Photomicrograph of a urine filtration membrane, 4× objective.
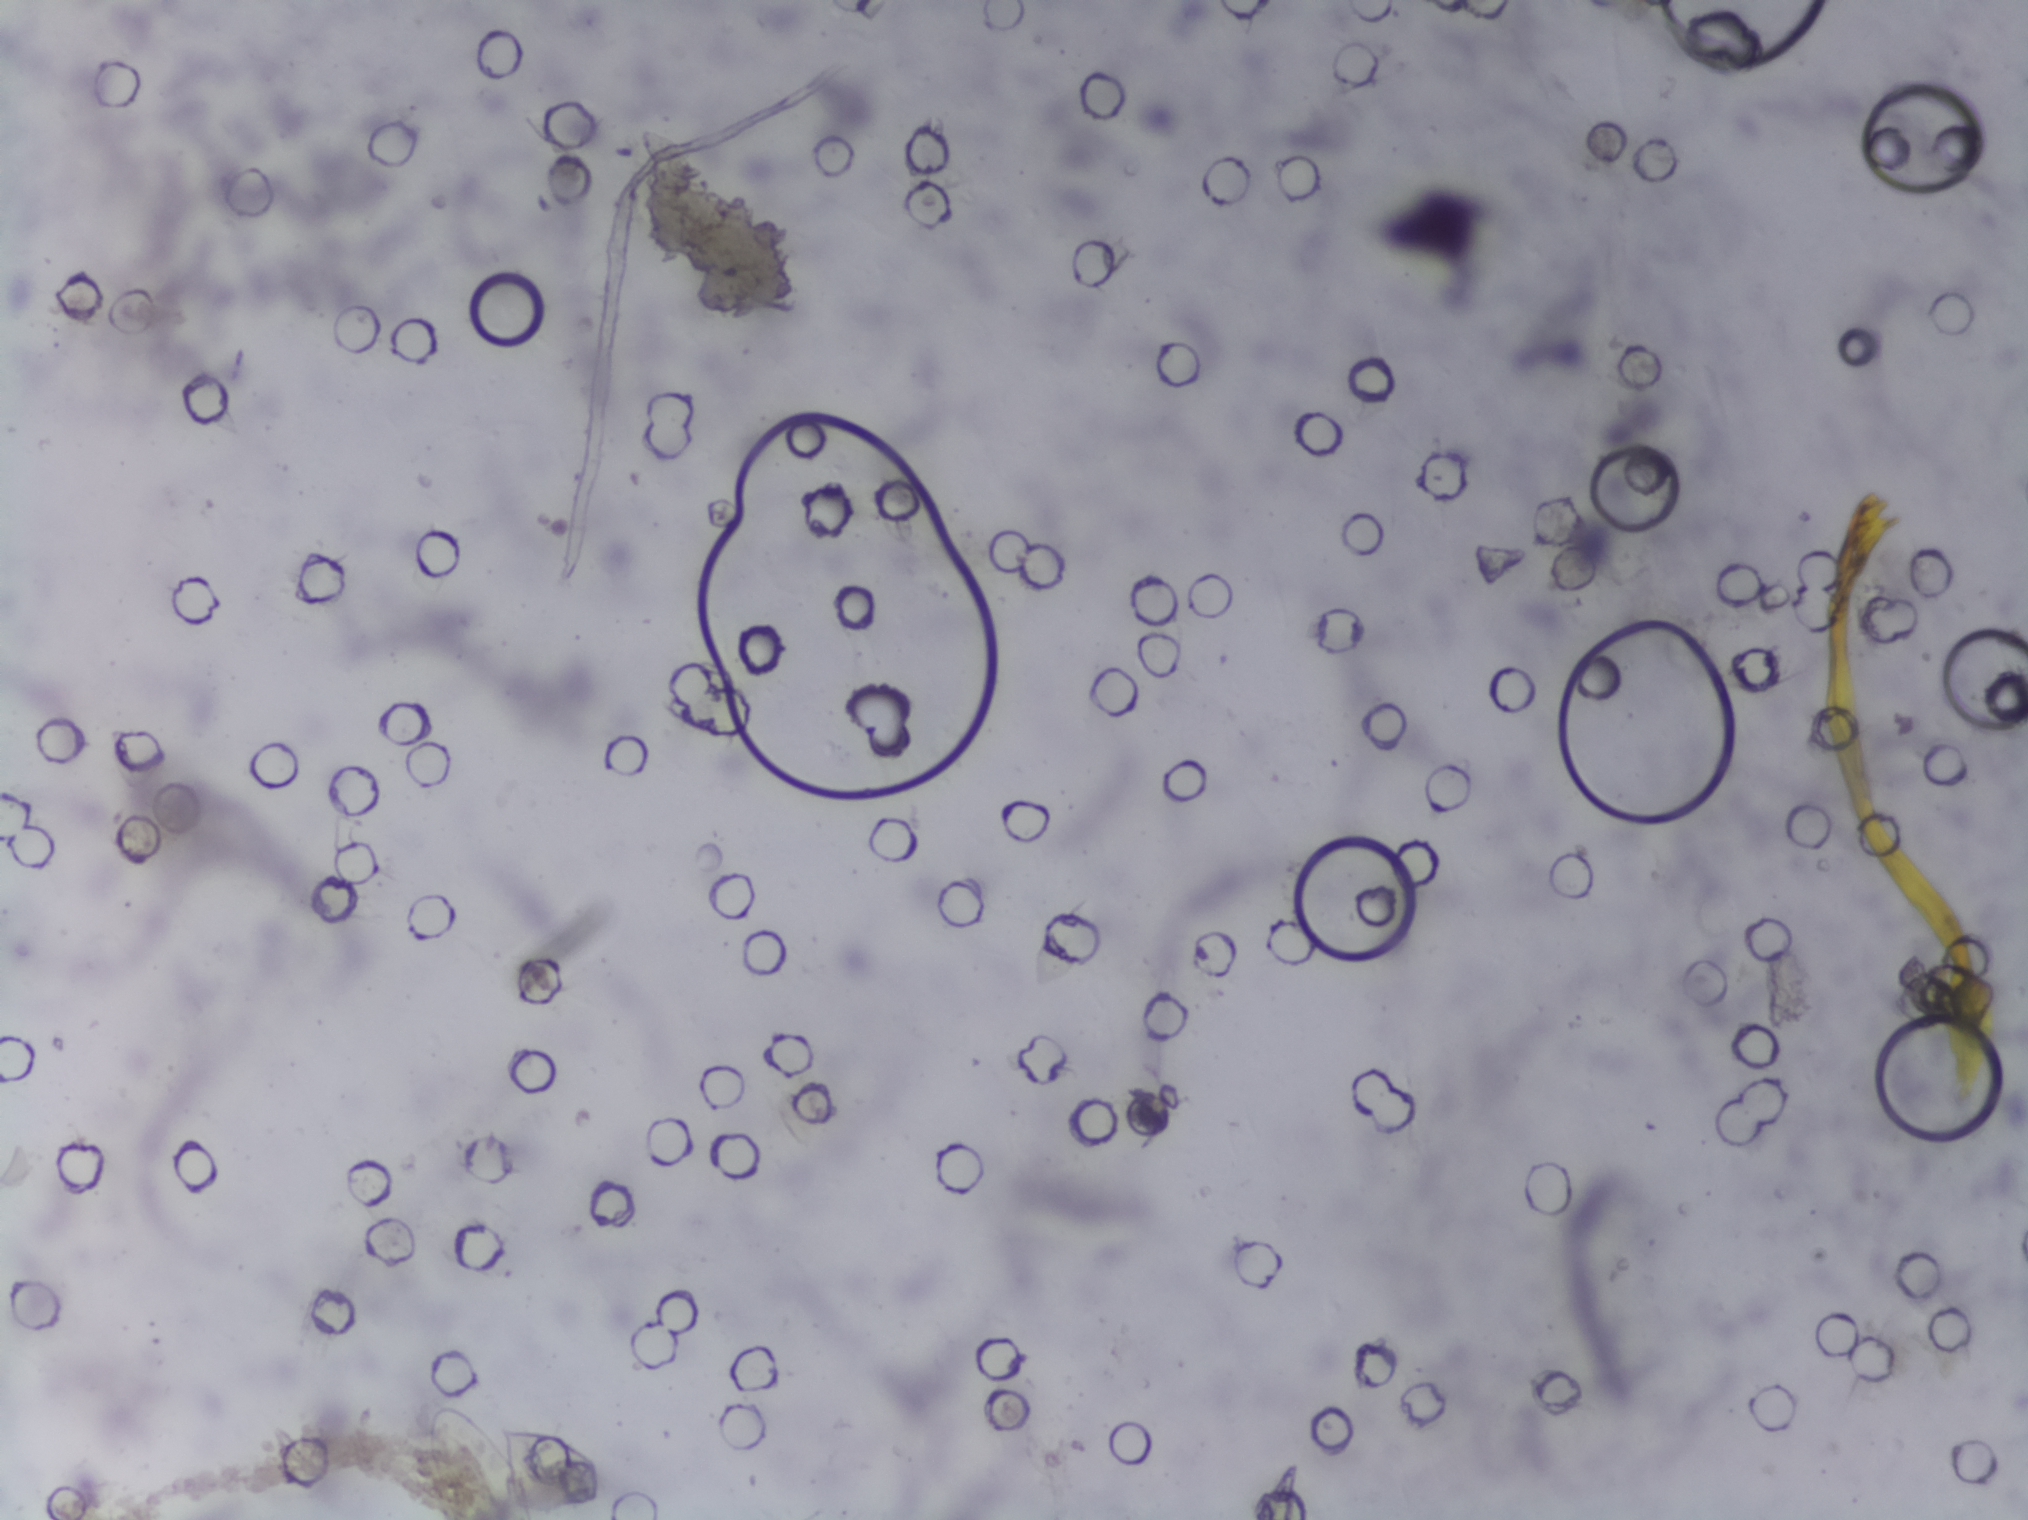
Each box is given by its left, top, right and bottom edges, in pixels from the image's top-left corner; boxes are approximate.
No Schistosoma egg is outlined in this image's expert annotation.